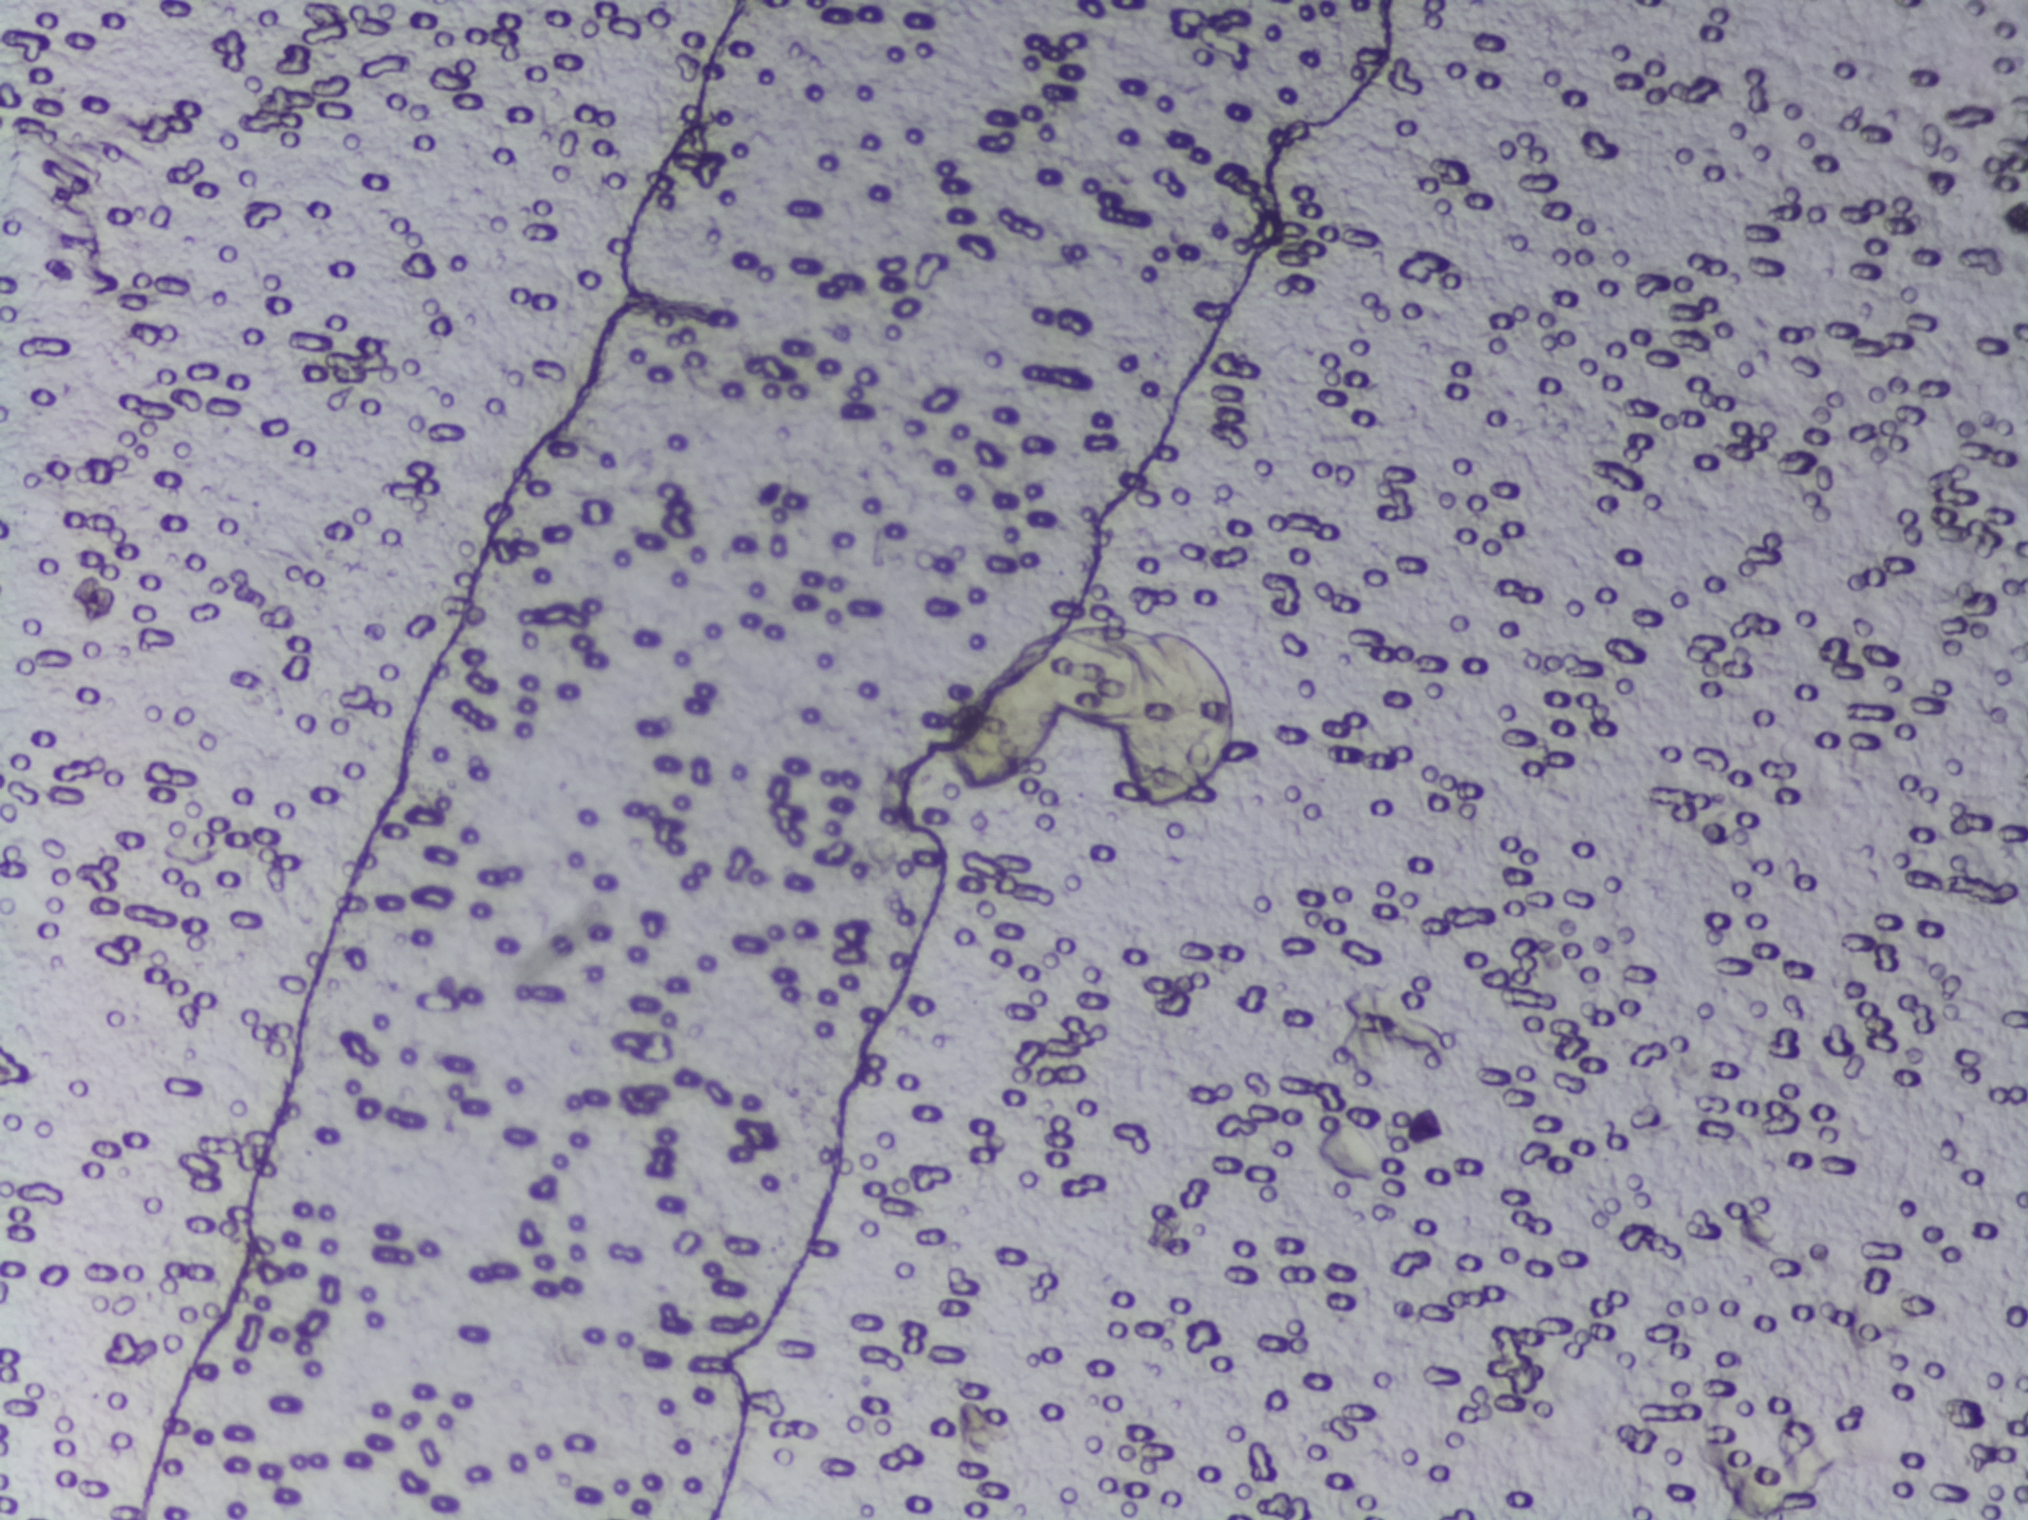
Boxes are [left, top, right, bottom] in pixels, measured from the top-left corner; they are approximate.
Schistosoma eggs are outlined in one area of this image: [942, 622, 1240, 813]. Marked pixels, not the box around them: about 1.2% of the image. Eggs that touch can end up inside the same outlined area.
Urine filter membrane photographed through a 4× microscope objective.